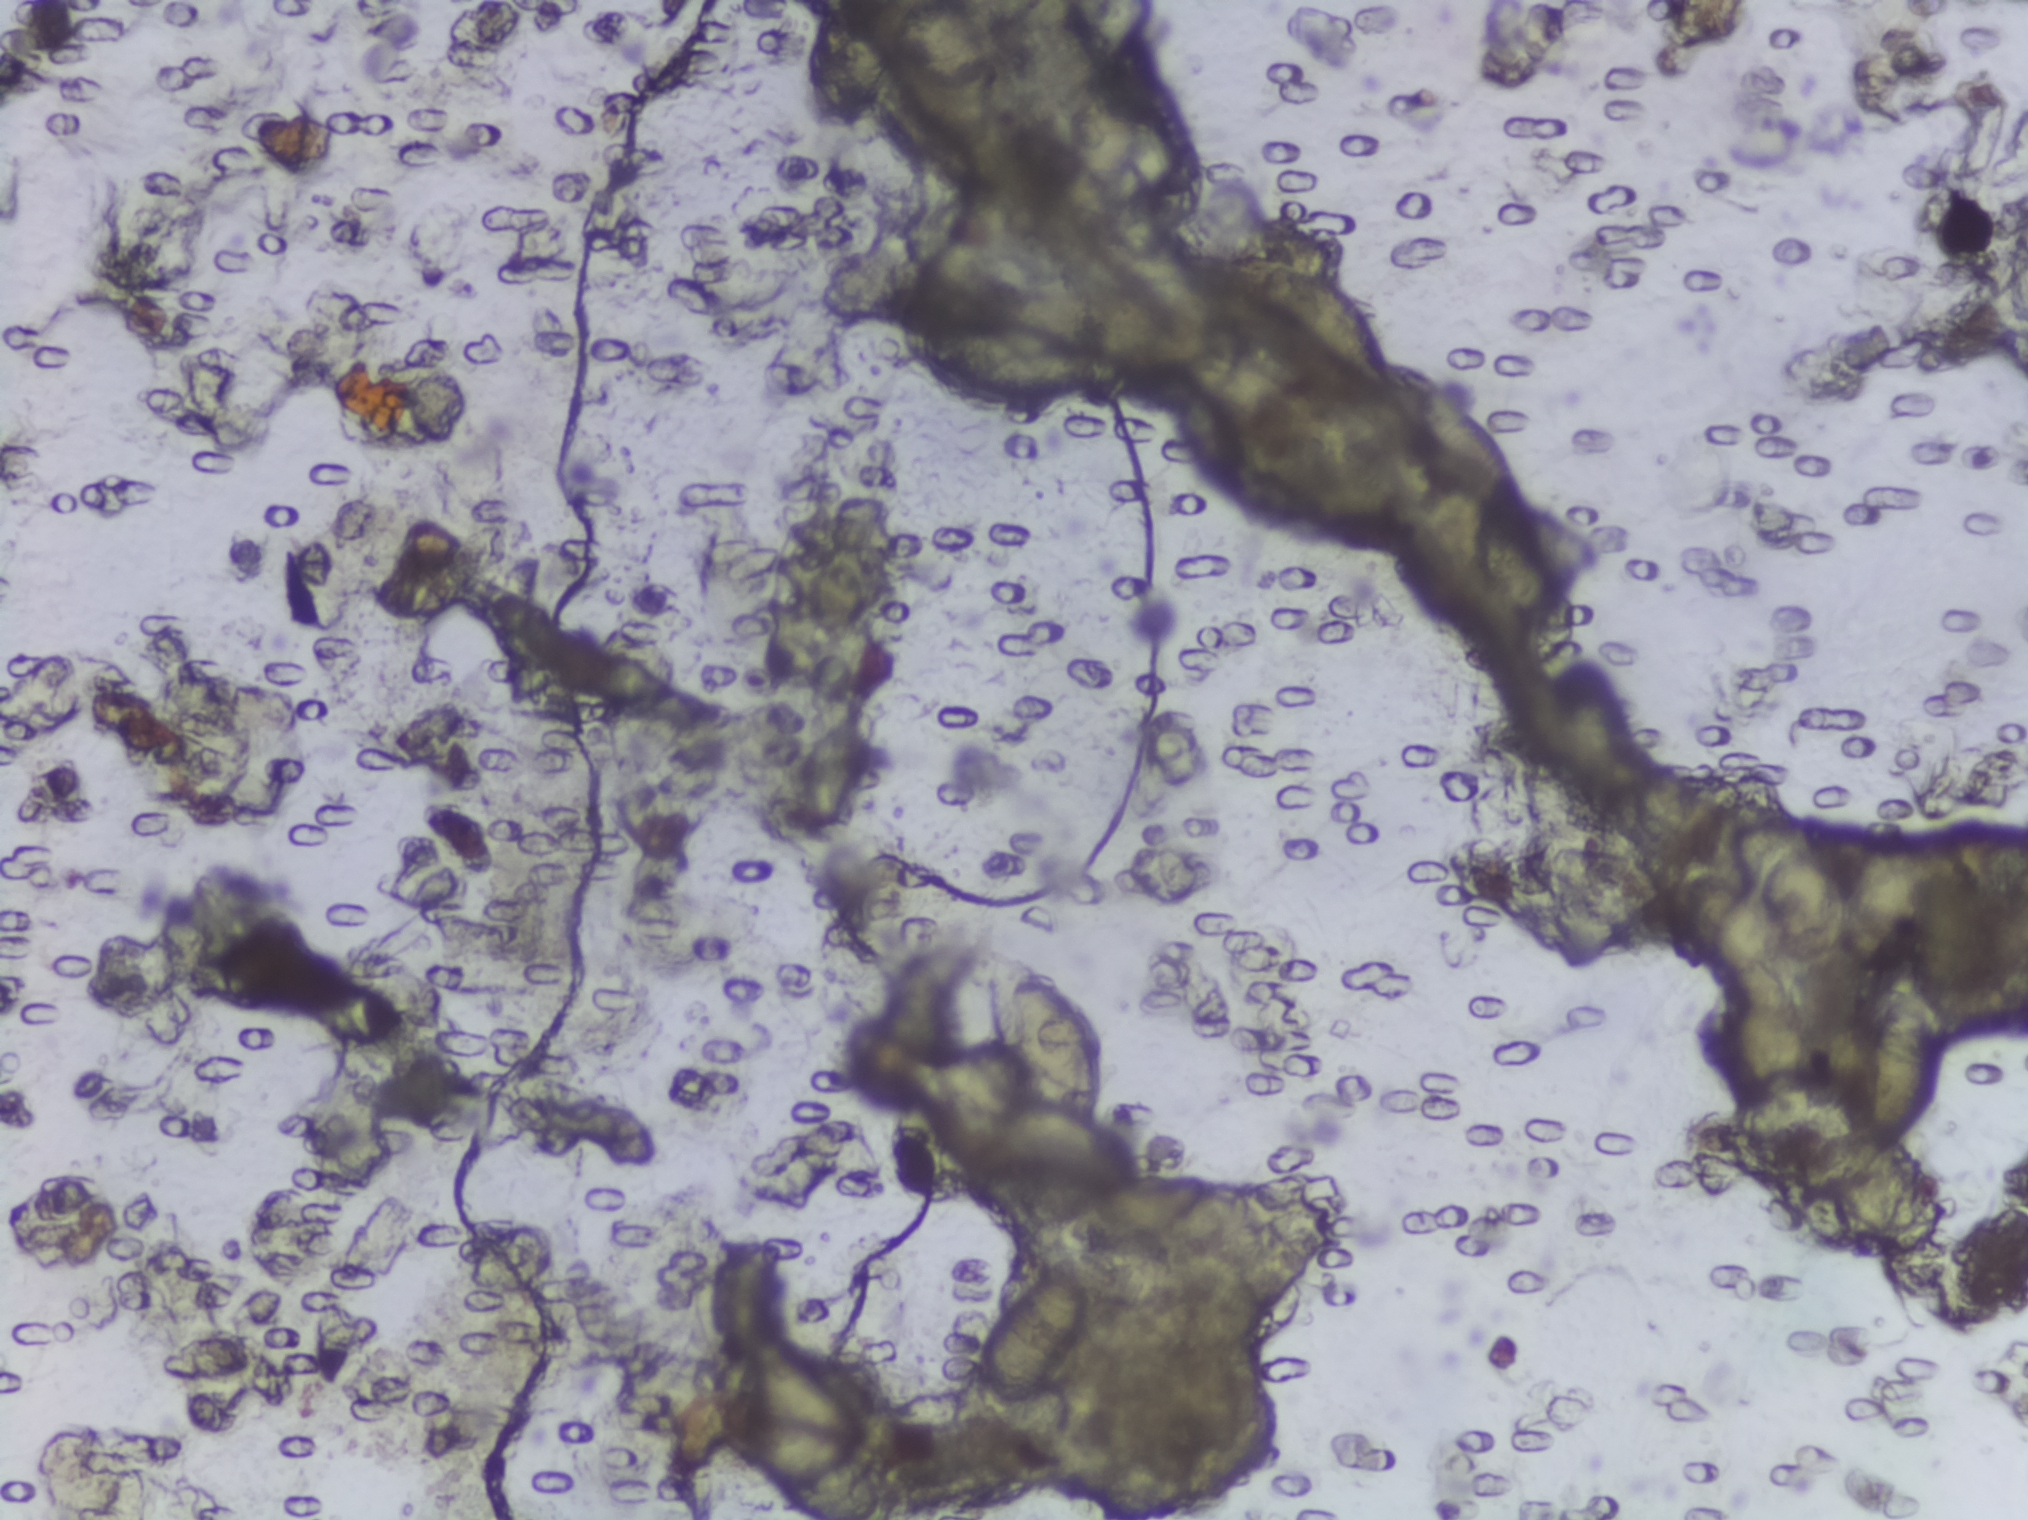
Photograph from an automated digital microscope: urine filter membrane, 4× objective.
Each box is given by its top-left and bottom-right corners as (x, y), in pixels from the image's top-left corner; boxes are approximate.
Schistosoma egg areas, outlined: top-left (734, 1413), bottom-right (880, 1519) (reaching the bottom edge of the frame); top-left (976, 1263), bottom-right (1088, 1409); top-left (984, 950), bottom-right (1108, 1125); top-left (1069, 1171), bottom-right (1209, 1246); top-left (1419, 385), bottom-right (1518, 513); top-left (1862, 978), bottom-right (1933, 1136). Eggs that touch can end up inside the same outlined area.